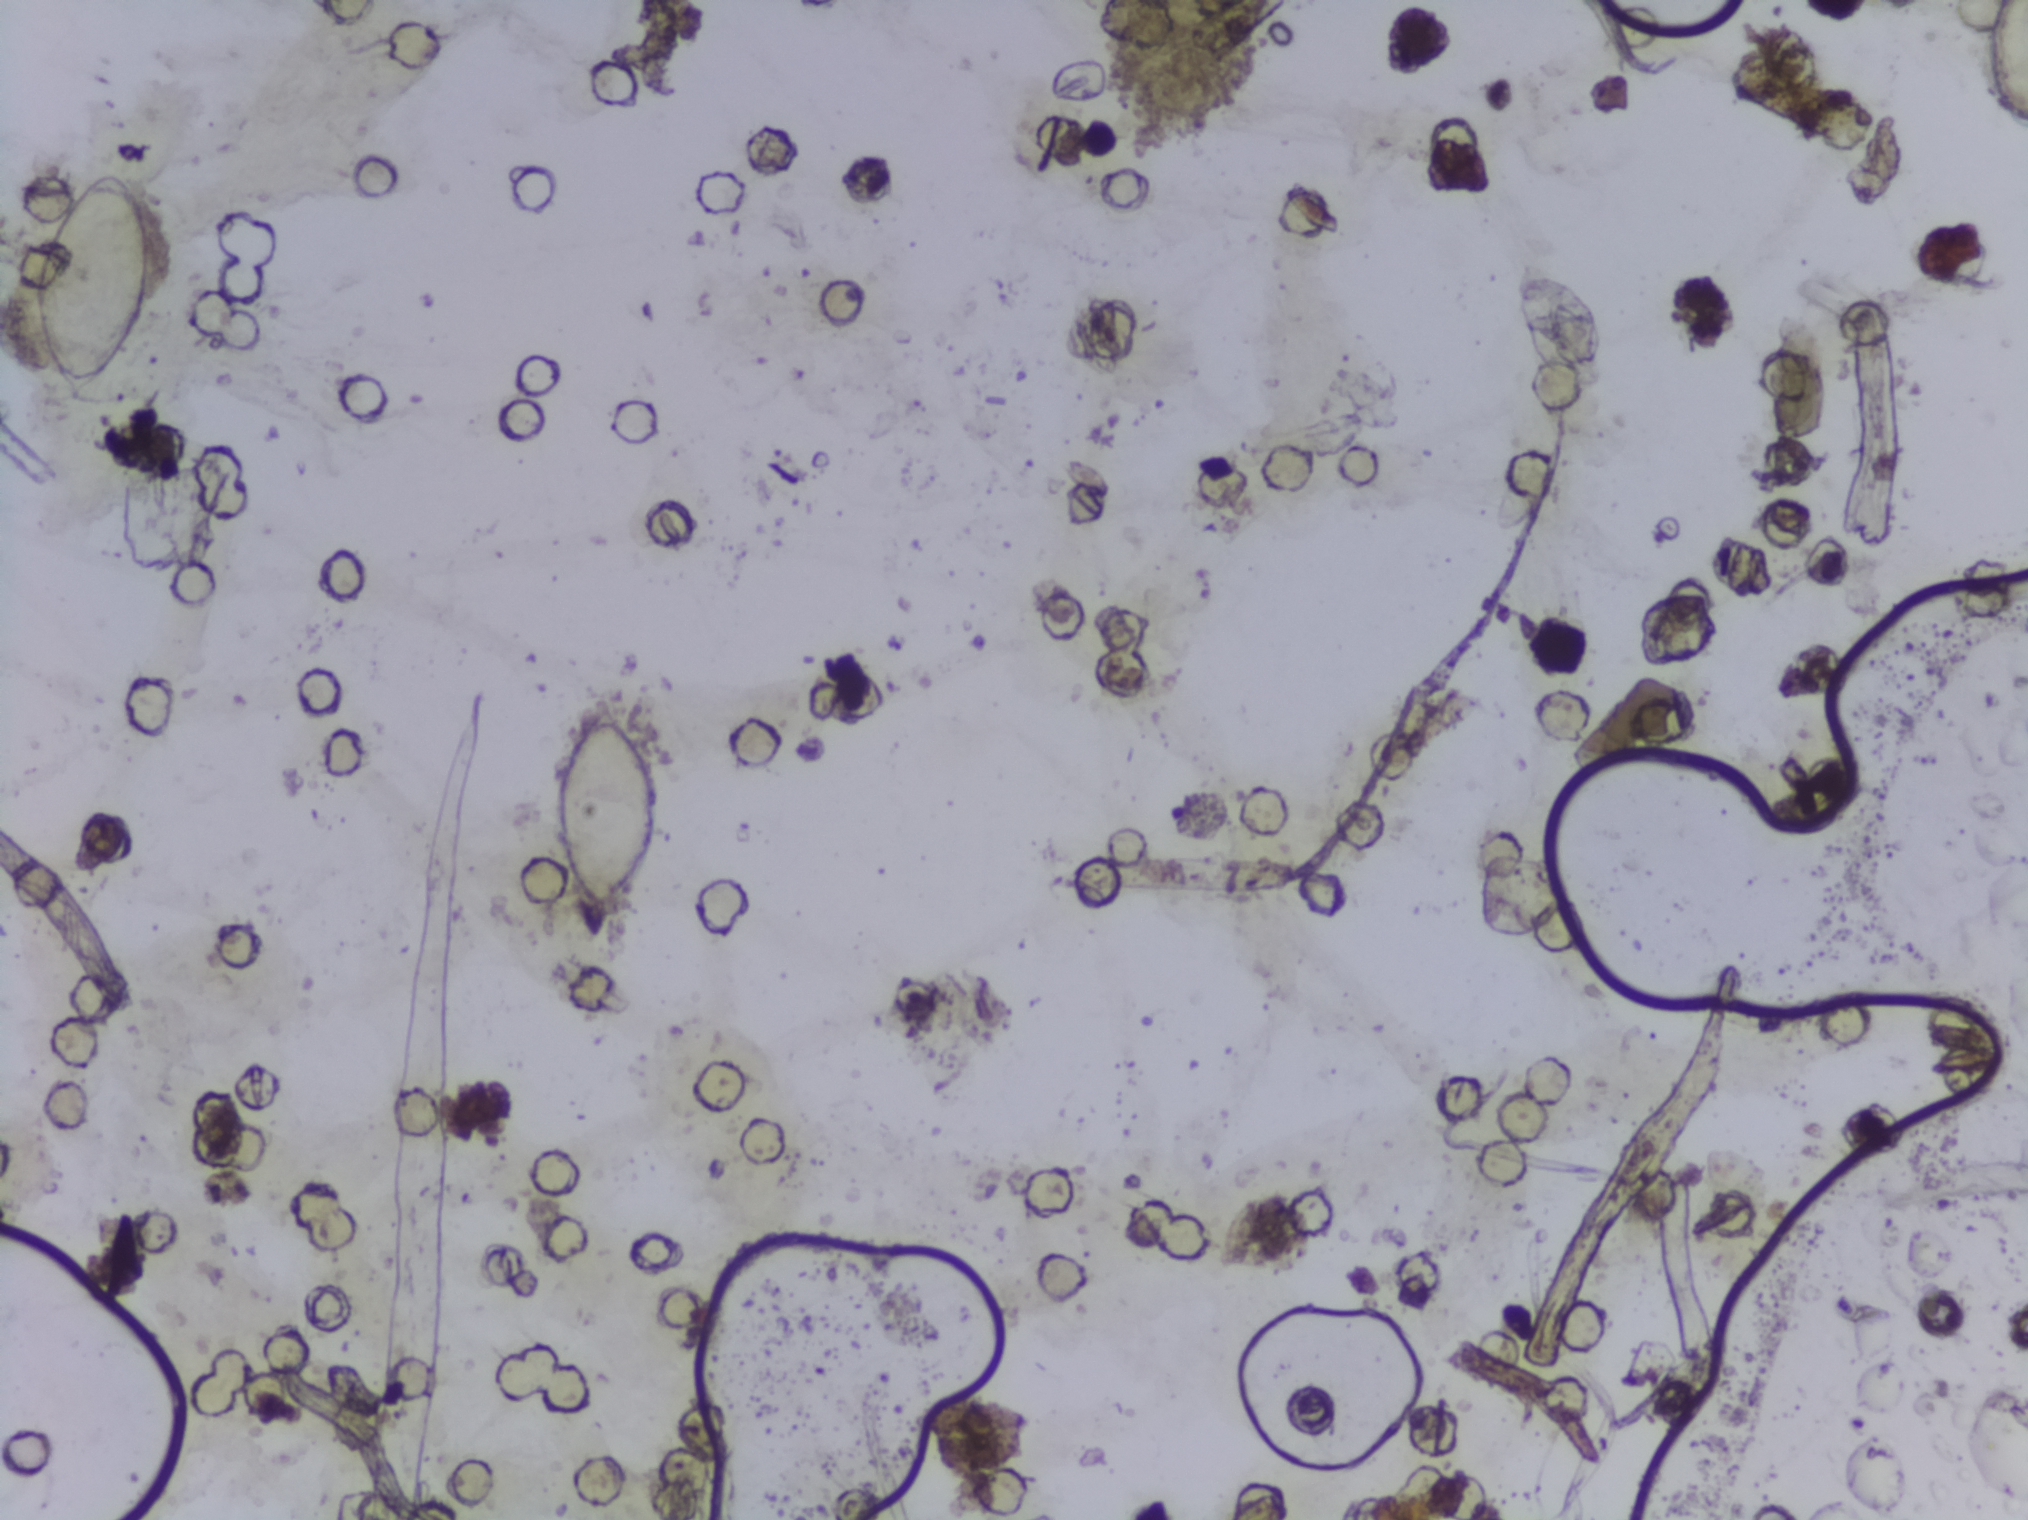
Photomicrograph of a urine filtration membrane, 4× objective.
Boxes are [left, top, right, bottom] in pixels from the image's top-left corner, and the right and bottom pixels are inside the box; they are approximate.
{"schistosoma_egg_areas_xyxy_px": [[28, 171, 158, 413], [550, 700, 661, 916], [1988, 0, 2027, 125]]} Area 3 reaches the top and right edges of the frame.
An outlined area can hold more than one egg.